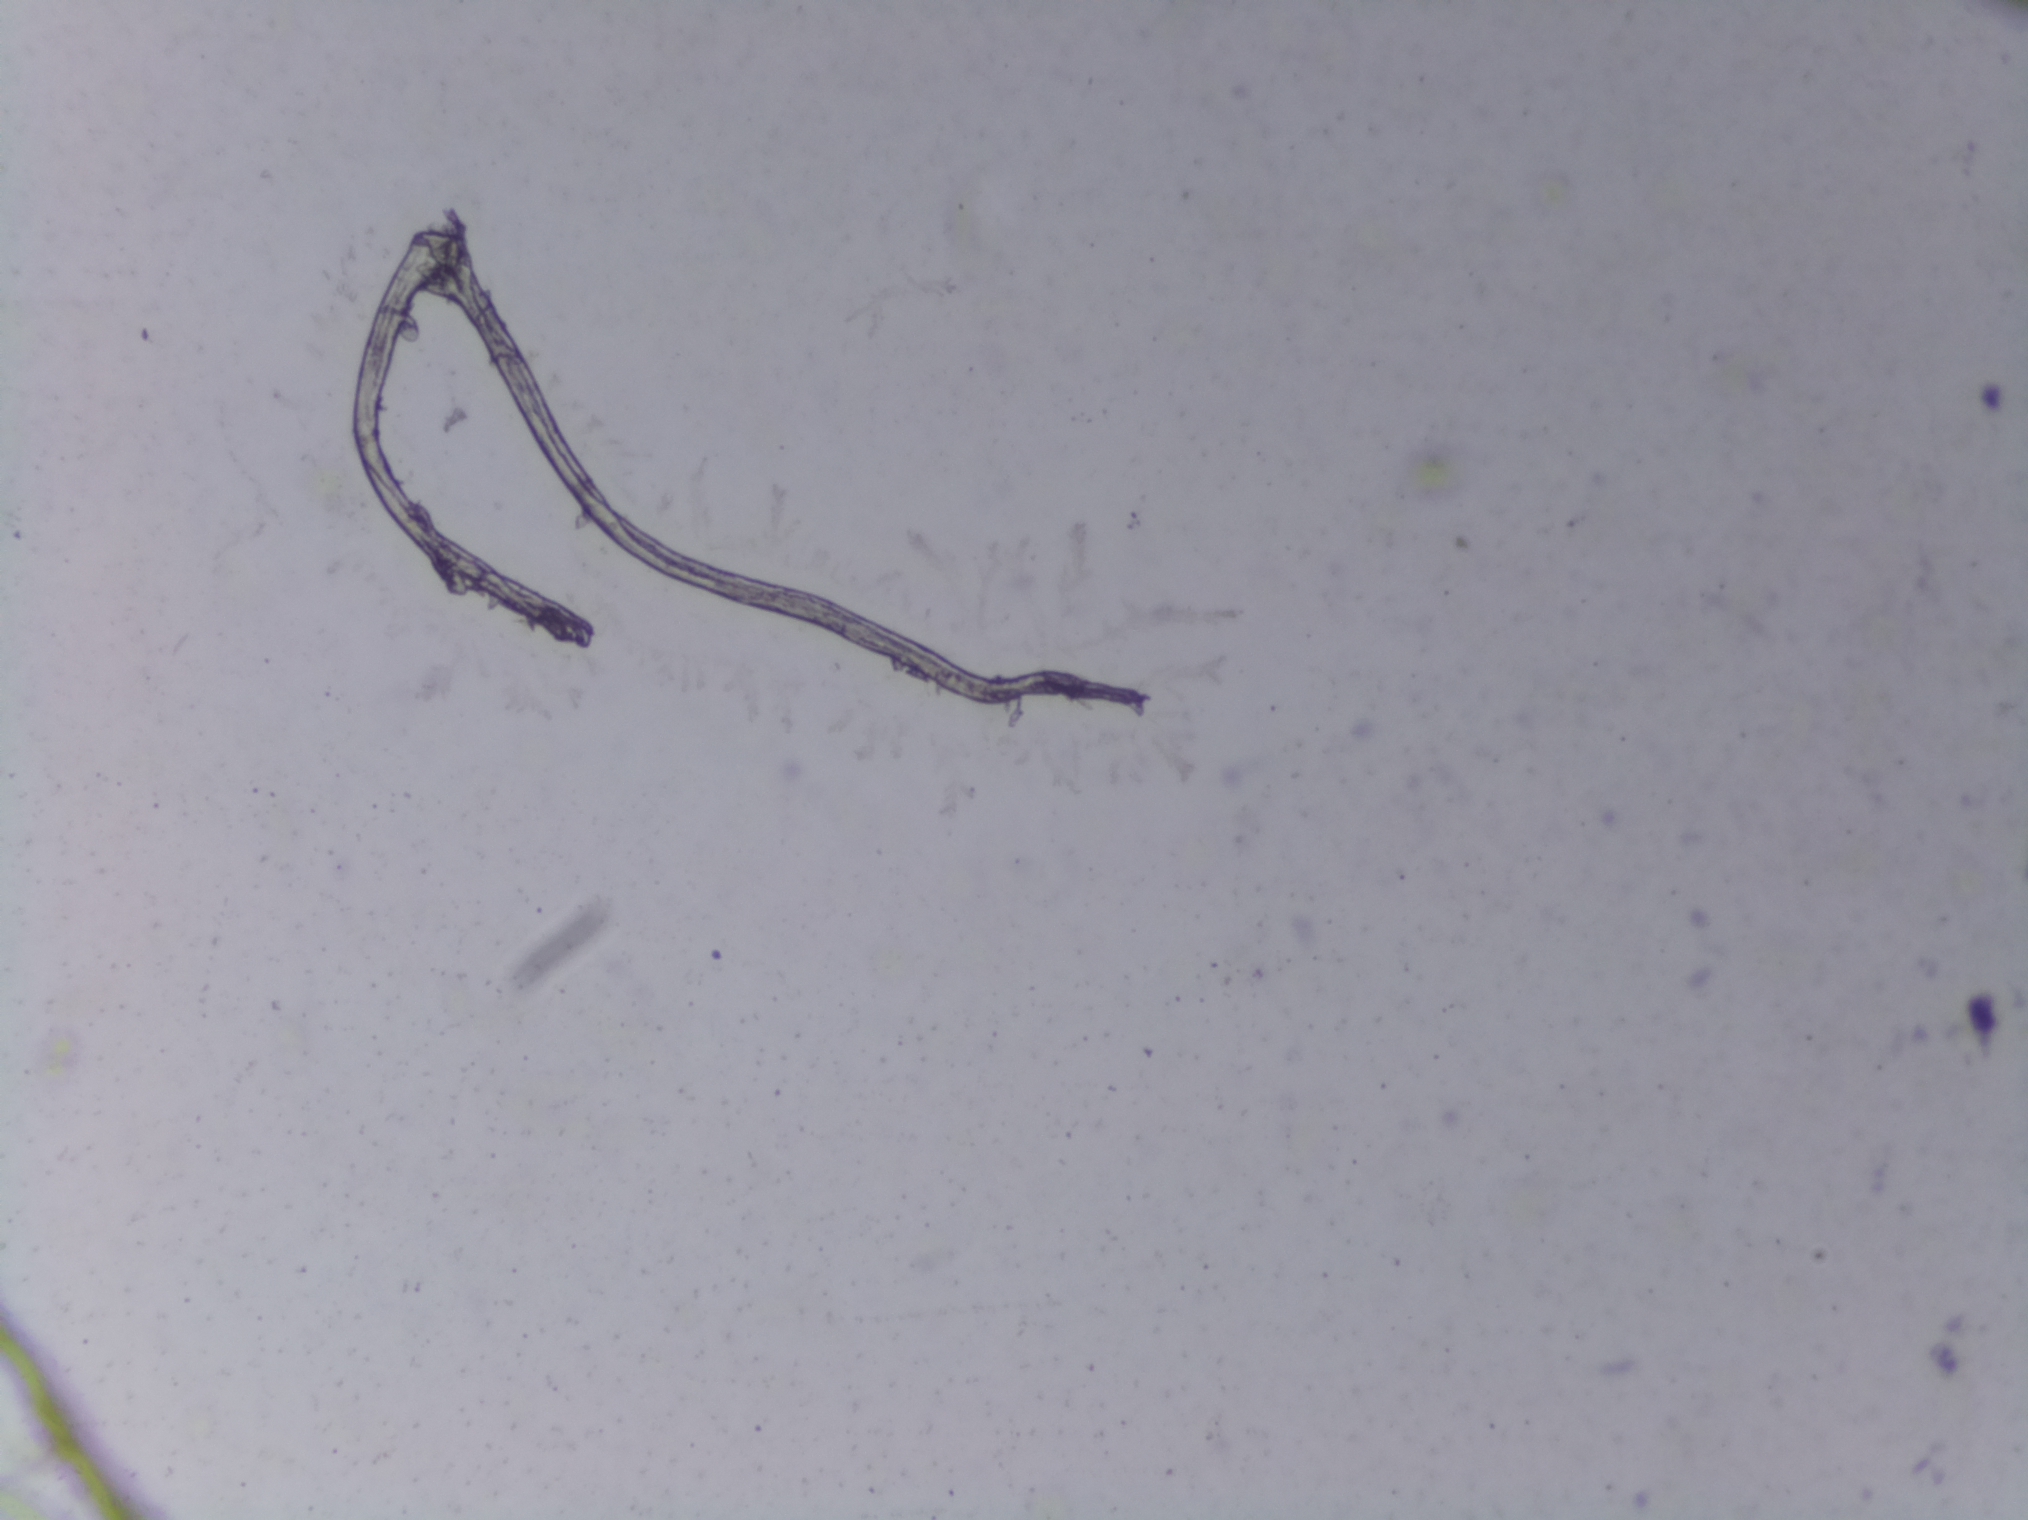
Urine filter membrane photographed through a 4× microscope objective. The image covers about 1.5 × 1.1 mm of the membrane.
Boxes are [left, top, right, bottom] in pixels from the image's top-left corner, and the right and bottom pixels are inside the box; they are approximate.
The expert annotation outlines no Schistosoma egg in this image.